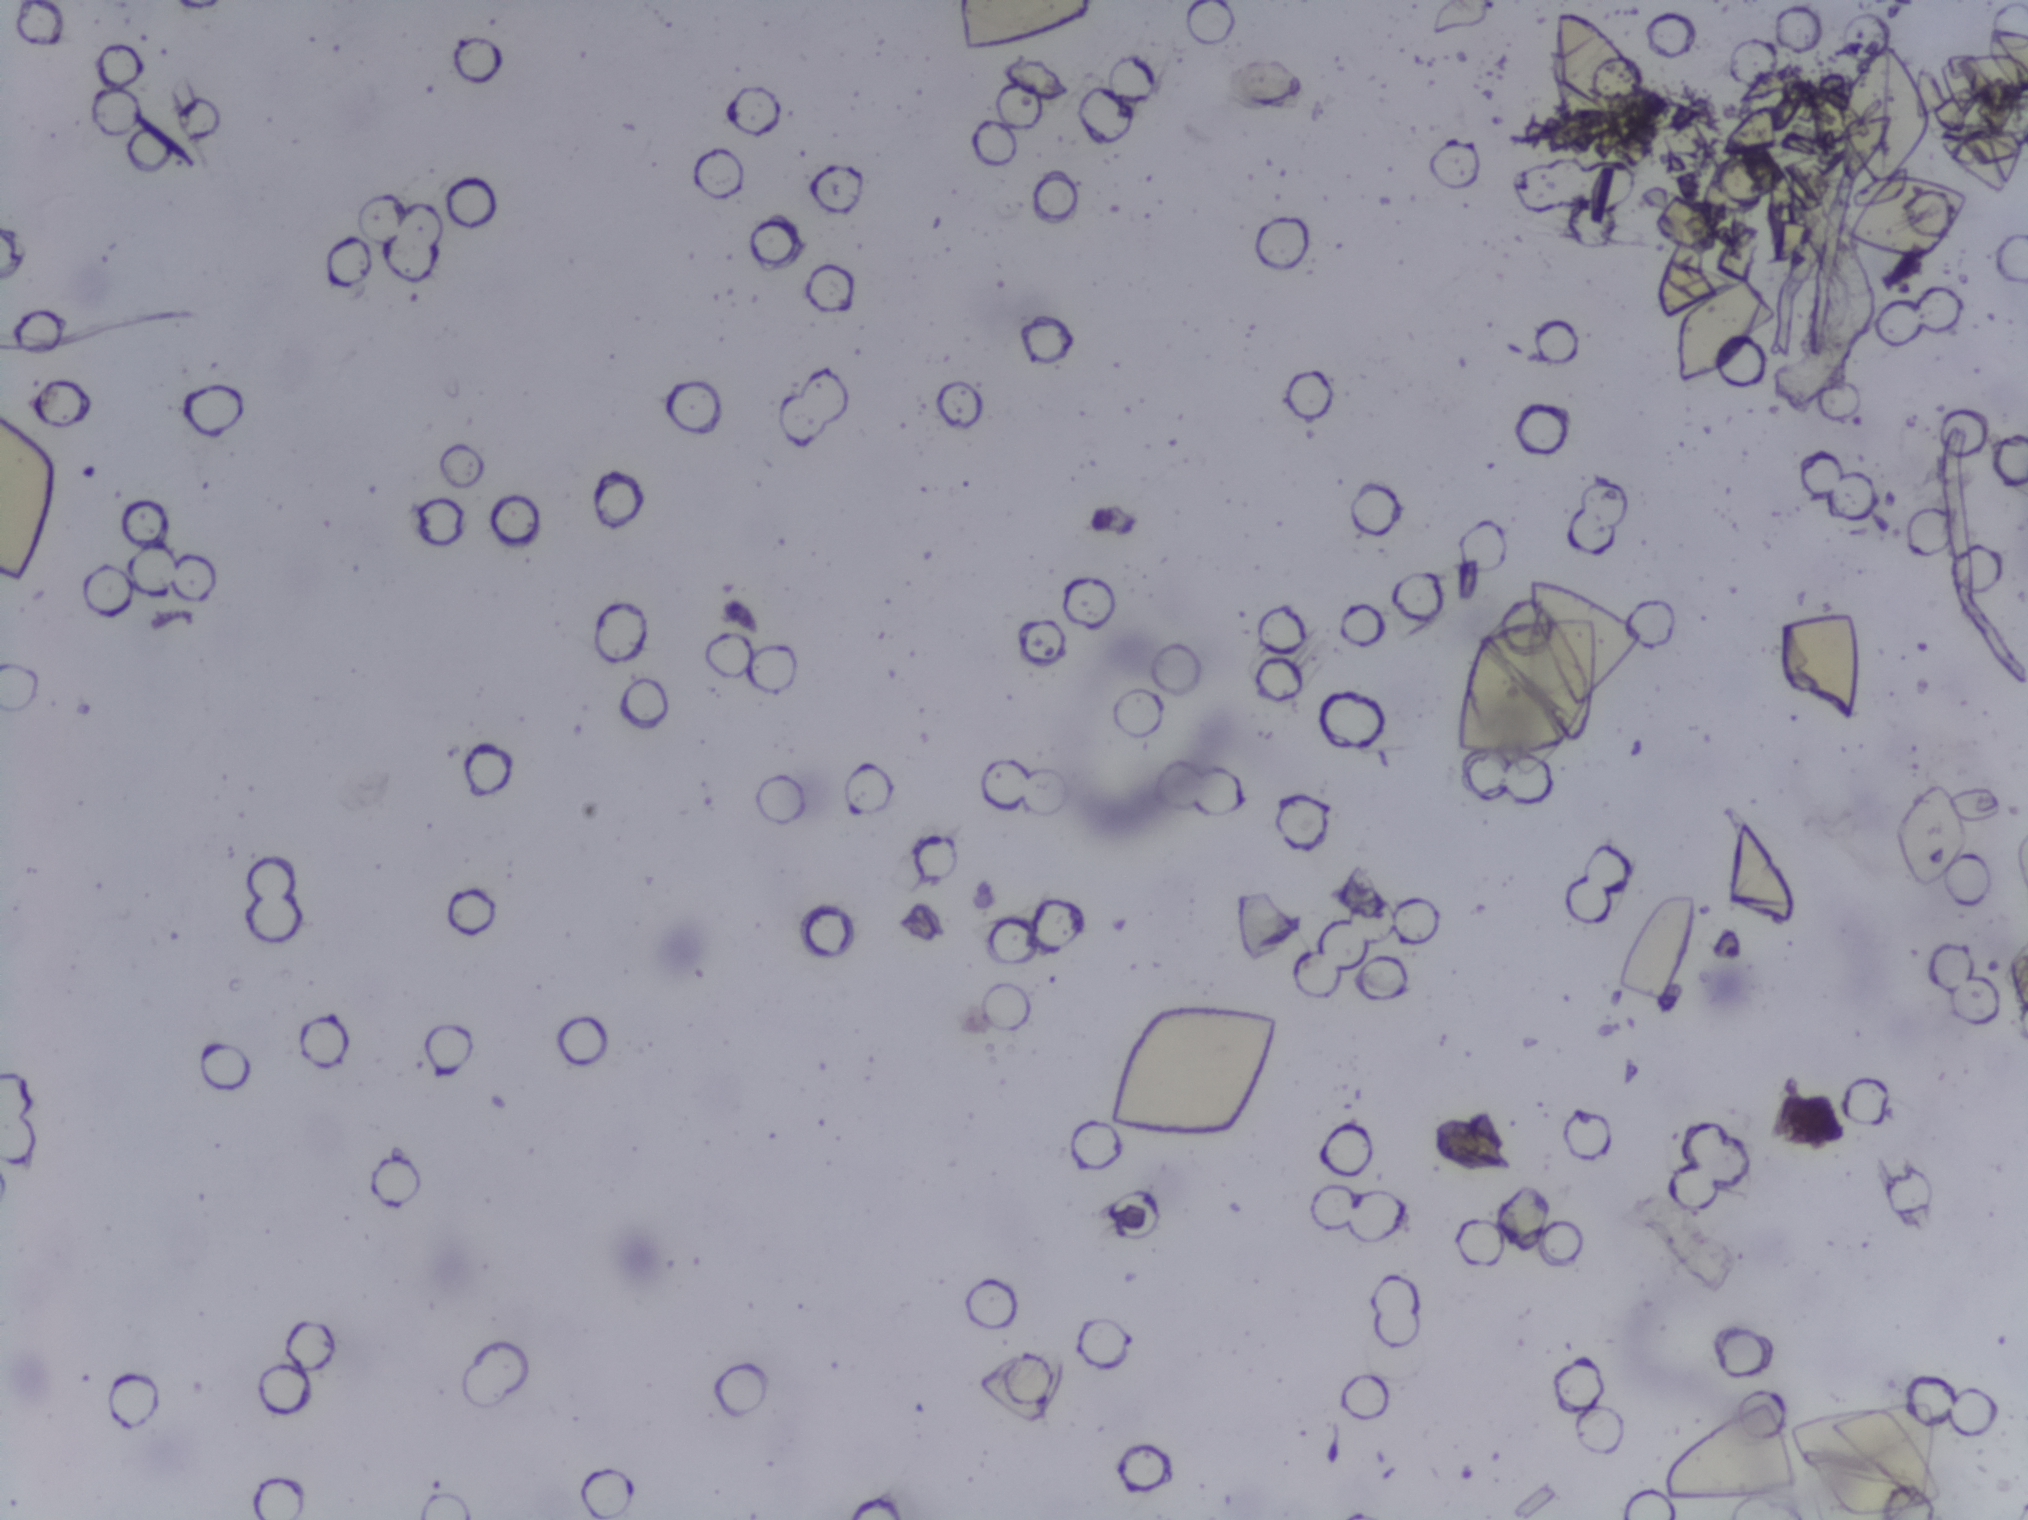
Urine filtration membrane under a 4× objective, photographed by an automated digital microscope.
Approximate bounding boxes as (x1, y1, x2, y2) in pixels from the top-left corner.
No area of this image was outlined as a Schistosoma egg.